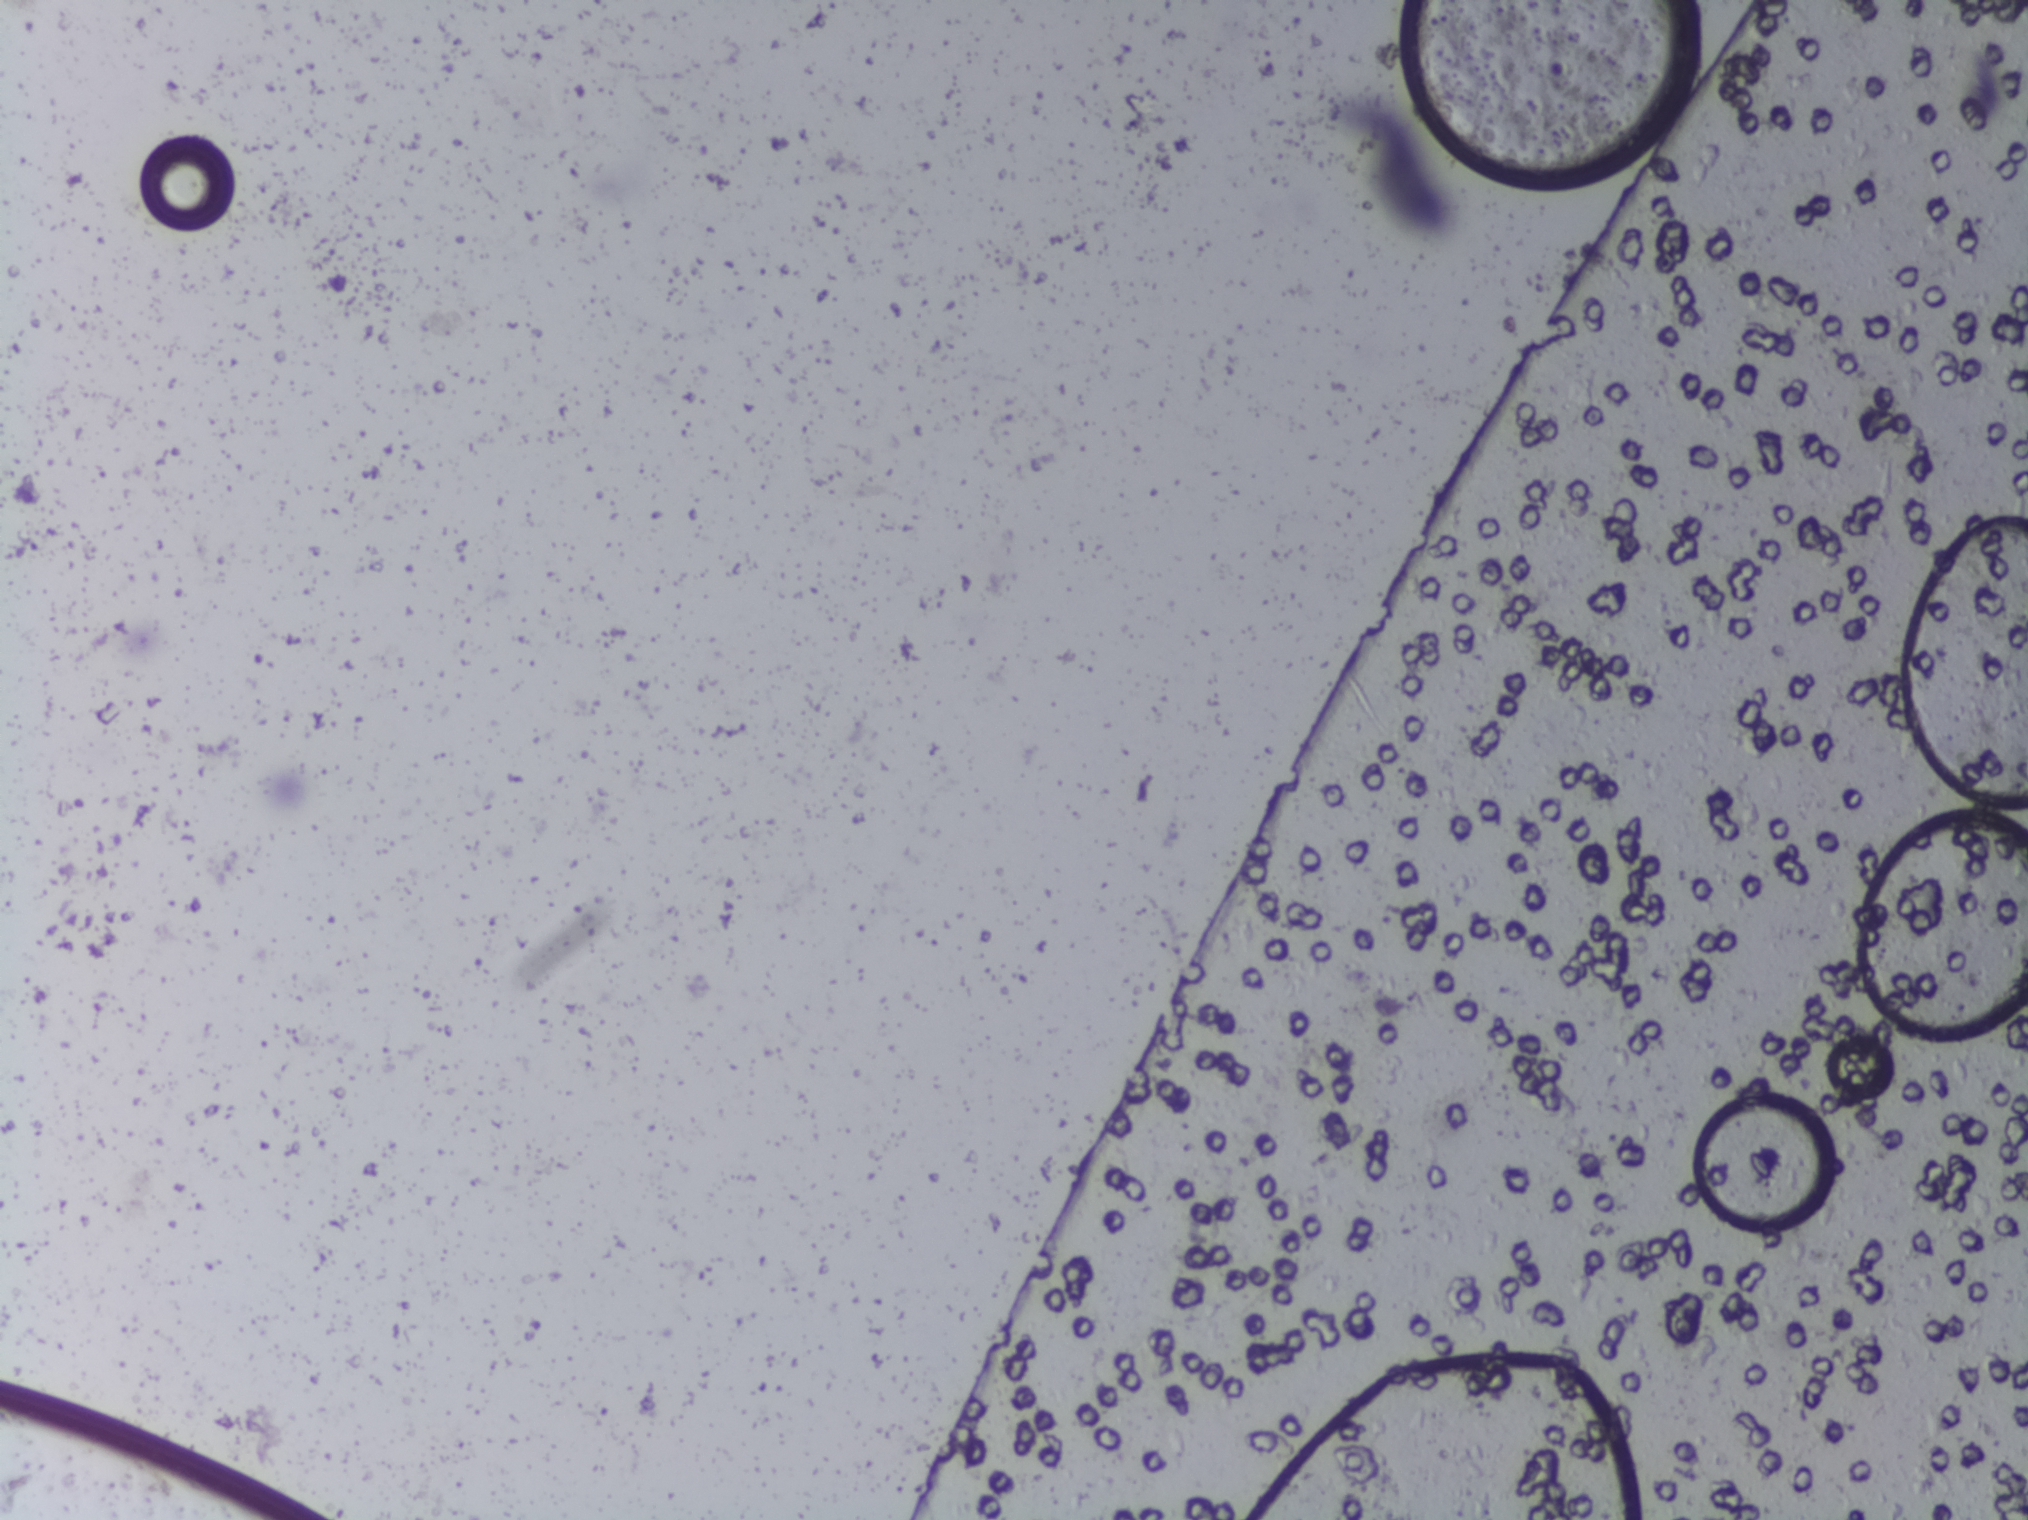
Urine filtration membrane under a 4× objective, photographed by an automated digital microscope.
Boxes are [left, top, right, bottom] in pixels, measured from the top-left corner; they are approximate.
The expert annotation marks no Schistosoma egg in this field of view.